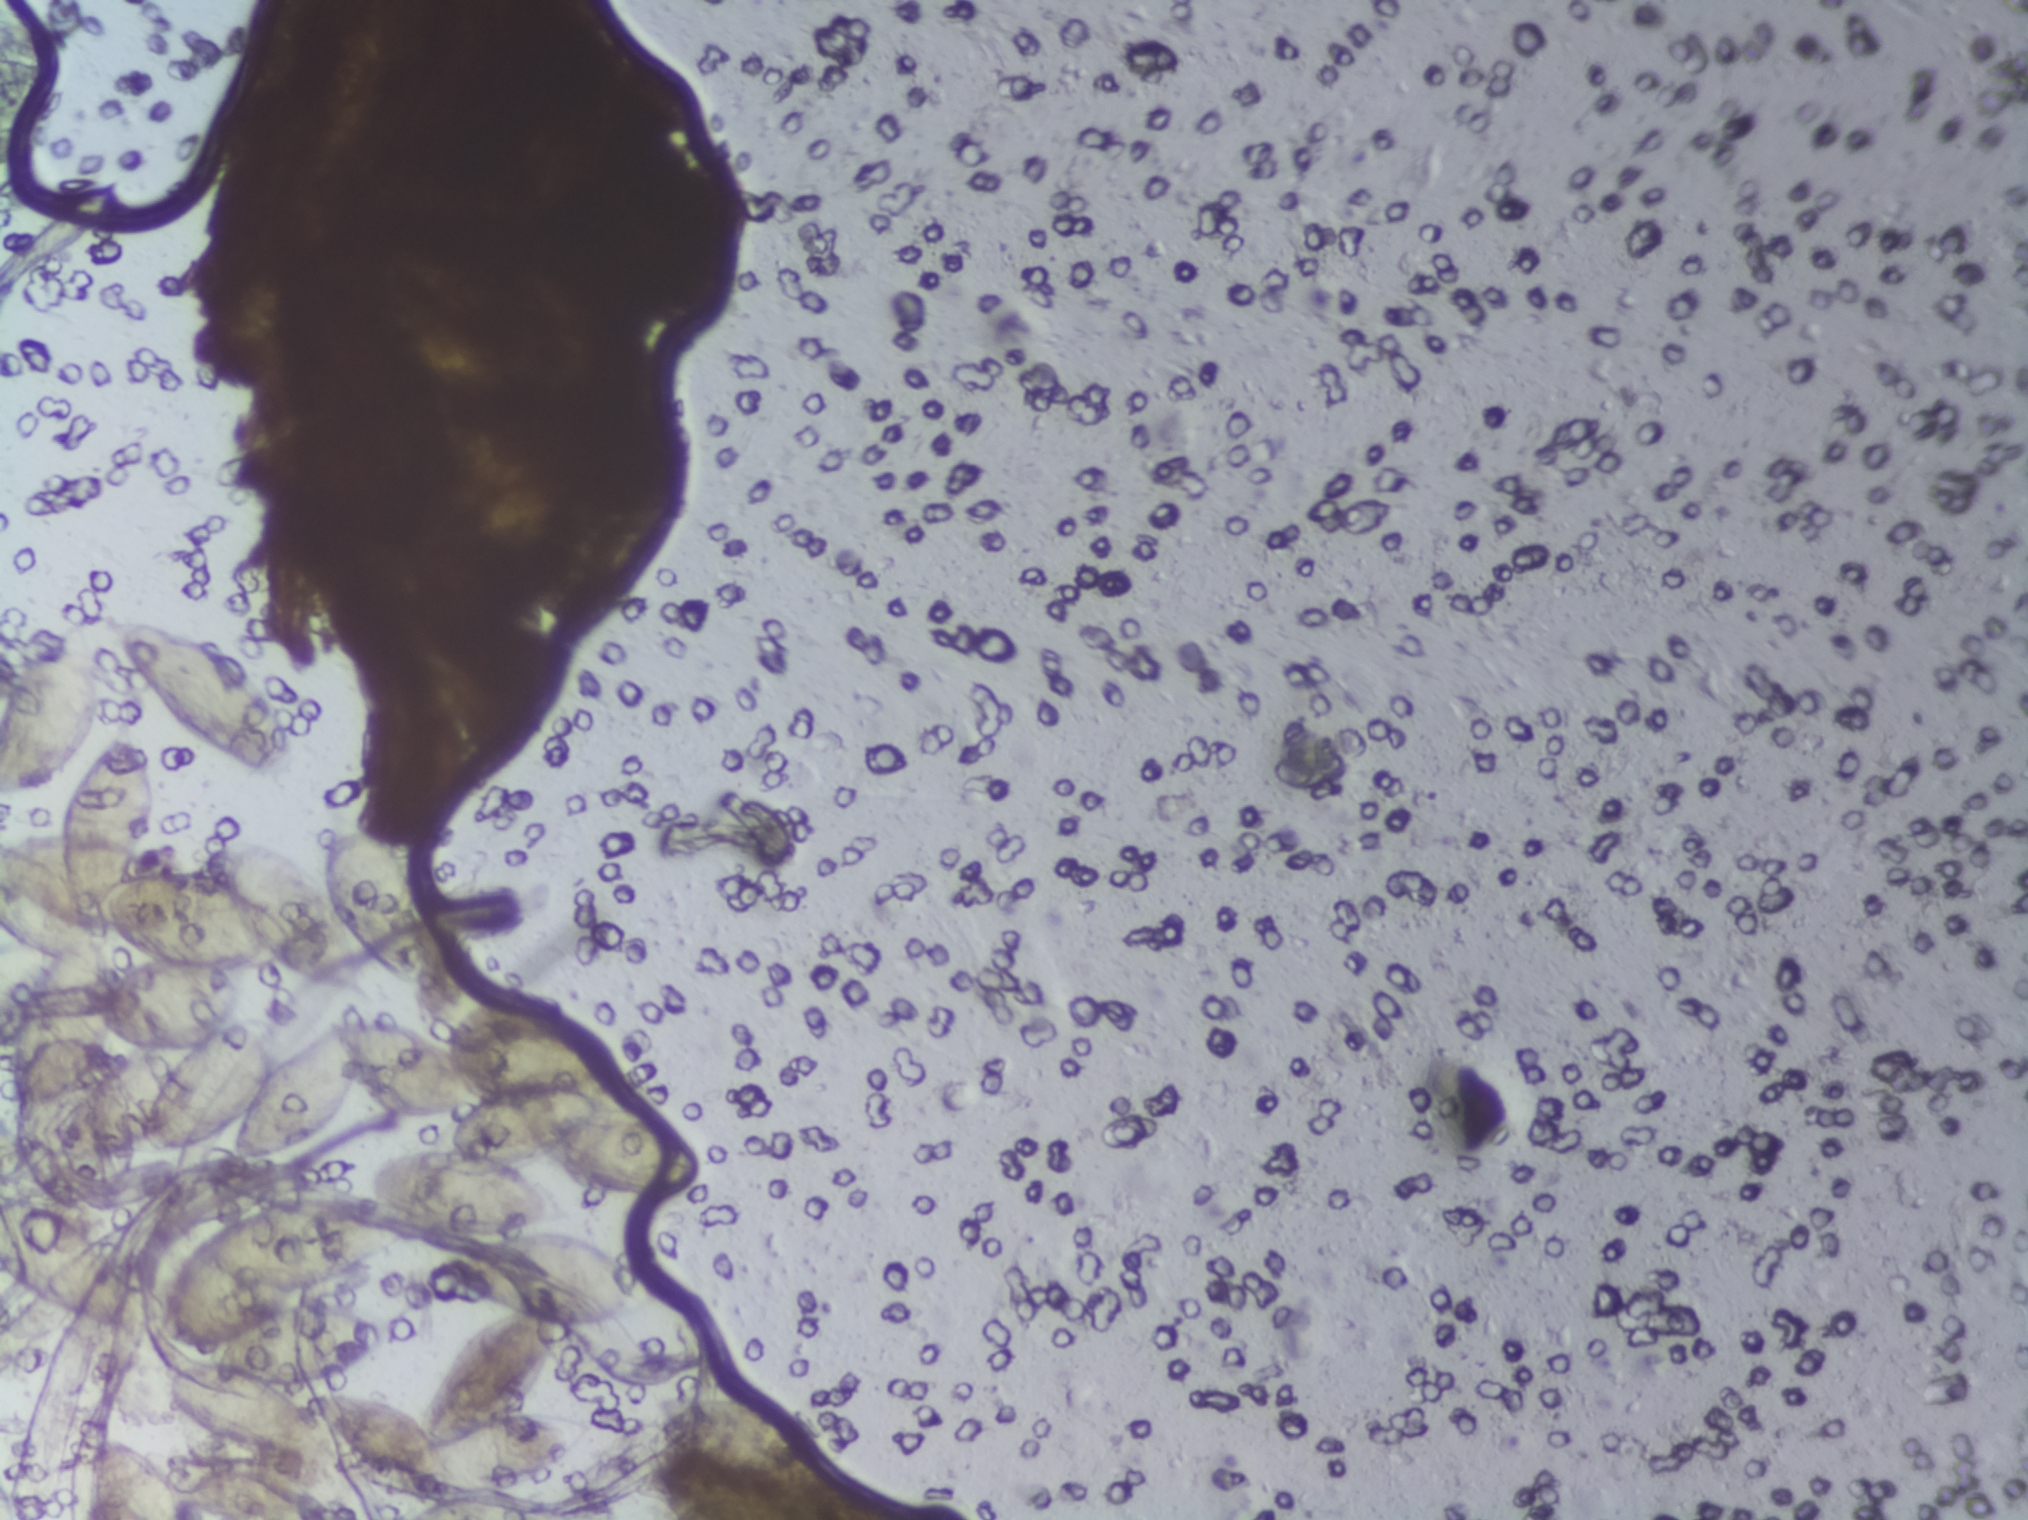
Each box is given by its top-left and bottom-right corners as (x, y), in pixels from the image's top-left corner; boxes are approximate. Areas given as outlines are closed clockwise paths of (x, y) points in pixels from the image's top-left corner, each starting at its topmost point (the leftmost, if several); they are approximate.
Areas outlined as Schistosoma eggs, left to right:
1. box top-left (0, 617), bottom-right (103, 791) (reaching the left edge of the frame)
2. box top-left (84, 1435), bottom-right (186, 1519) (reaching the bottom edge of the frame)
3. box top-left (112, 614), bottom-right (293, 779)
4. outline (123, 732), (131, 732), (151, 759), (151, 832), (140, 851), (156, 871), (219, 876), (215, 846), (247, 837), (294, 852), (320, 876), (319, 850), (327, 832), (337, 822), (362, 825), (400, 849), (410, 870), (410, 893), (436, 947), (424, 979), (399, 977), (365, 953), (378, 976), (376, 1001), (283, 968), (251, 972), (233, 1008), (197, 1035), (243, 1015), (275, 1018), (290, 1046), (311, 1038), (335, 1015), (412, 1029), (439, 1045), (448, 1033), (481, 1023), (589, 1035), (612, 1058), (611, 1077), (627, 1087), (630, 1110), (647, 1111), (698, 1157), (699, 1176), (691, 1188), (639, 1200), (577, 1192), (539, 1154), (503, 1163), (576, 1209), (571, 1222), (532, 1229), (565, 1229), (657, 1292), (632, 1310), (591, 1323), (554, 1324), (551, 1364), (511, 1409), (559, 1410), (592, 1420), (584, 1440), (567, 1455), (466, 1493), (418, 1493), (407, 1487), (406, 1474), (344, 1465), (318, 1445), (313, 1454), (262, 1454), (221, 1444), (195, 1428), (157, 1386), (158, 1370), (172, 1357), (214, 1357), (220, 1345), (185, 1347), (160, 1337), (158, 1282), (172, 1257), (204, 1232), (278, 1196), (380, 1202), (374, 1164), (387, 1153), (442, 1148), (447, 1113), (382, 1108), (356, 1088), (314, 1142), (272, 1155), (228, 1152), (230, 1128), (192, 1147), (133, 1144), (129, 1168), (108, 1207), (92, 1208), (75, 1195), (59, 1204), (100, 1244), (129, 1287), (129, 1327), (61, 1314), (0, 1274), (0, 1195), (44, 1197), (20, 1162), (15, 1099), (5, 1090), (10, 1021), (43, 956), (0, 911), (0, 837), (36, 826), (64, 827), (73, 785) (eggs clustered together; reaching the left edge of the frame; with gaps inside, about 6.7% of the space inside its outline)
5. box top-left (399, 1496), bottom-right (556, 1519) (reaching the bottom edge of the frame)
6. box top-left (652, 1394), bottom-right (822, 1465)
Marked pixels, not the boxes and the outline around them: about 10% of the image. A single outlined area may contain several eggs.
Microscope photograph (4× objective) of a membrane that a urine sample was filtered through.